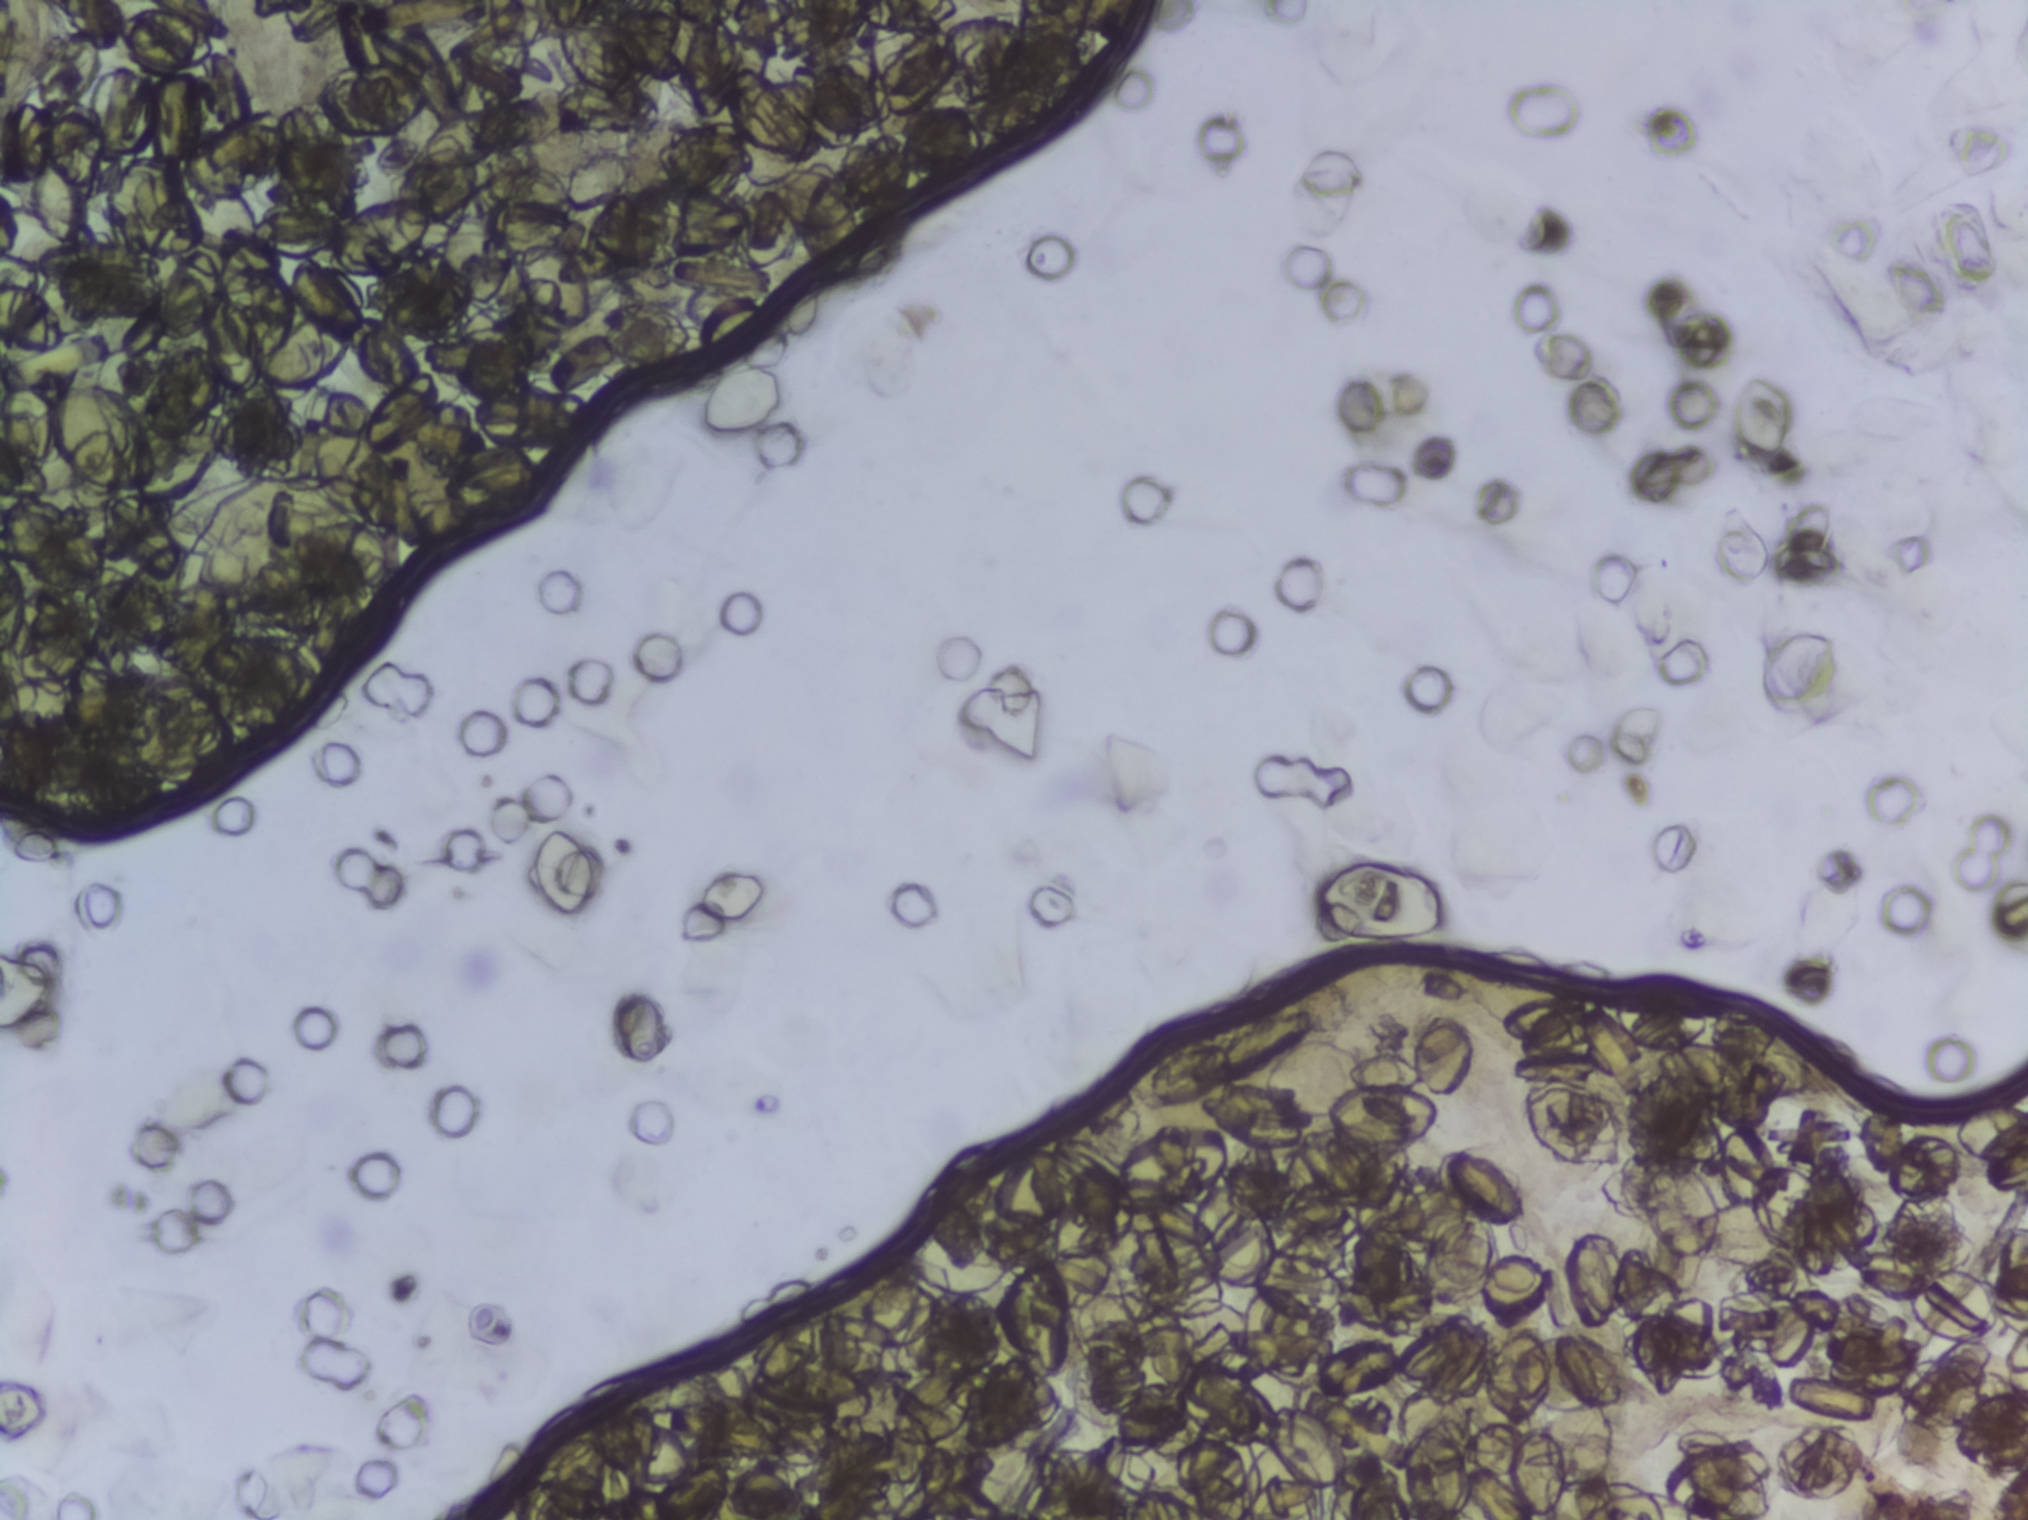
One field of view of a urine filter membrane, 4× objective, 2028 × 1520 pixels.
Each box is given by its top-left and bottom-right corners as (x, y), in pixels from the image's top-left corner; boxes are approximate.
The expert annotation outlines no Schistosoma egg in this image.